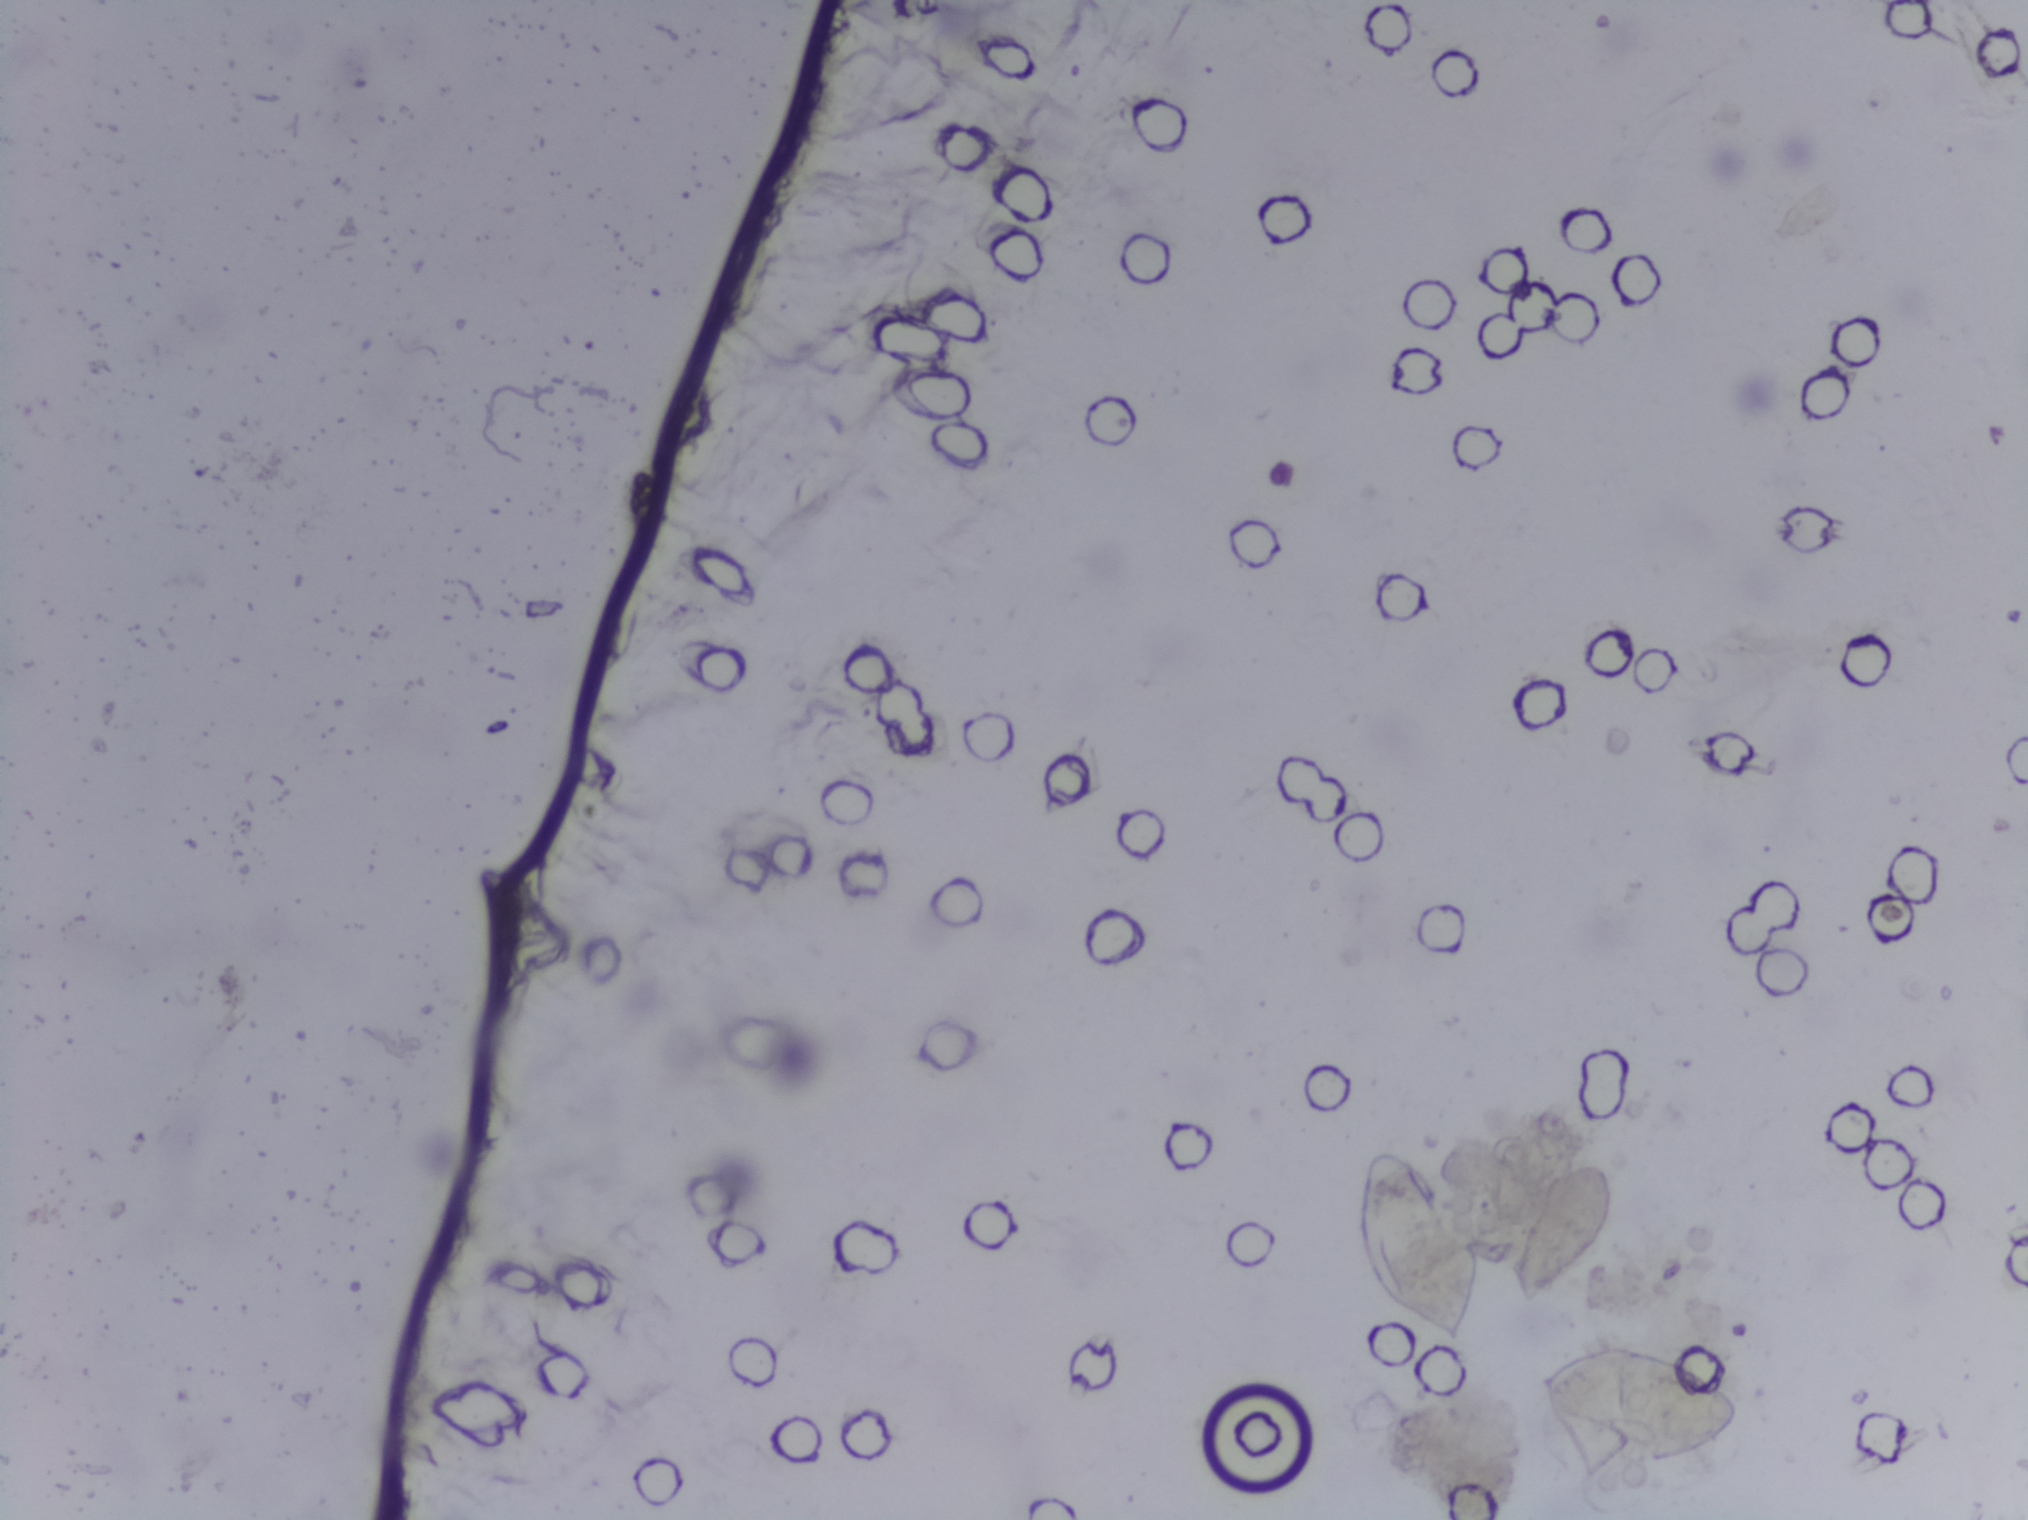
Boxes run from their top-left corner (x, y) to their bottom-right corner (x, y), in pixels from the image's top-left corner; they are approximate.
Schistosoma egg areas, outlined: (1350, 1148) to (1477, 1352); (1504, 1162) to (1617, 1308); (1534, 1348) to (1740, 1473). A single outlined area may contain several eggs.
Urine filtration membrane under a 4× objective, photographed by an automated digital microscope.